One field of view of a urine filter membrane, 4× objective, 2028 × 1520 pixels. Field of view: about 1.5 mm wide and 1.1 mm high.
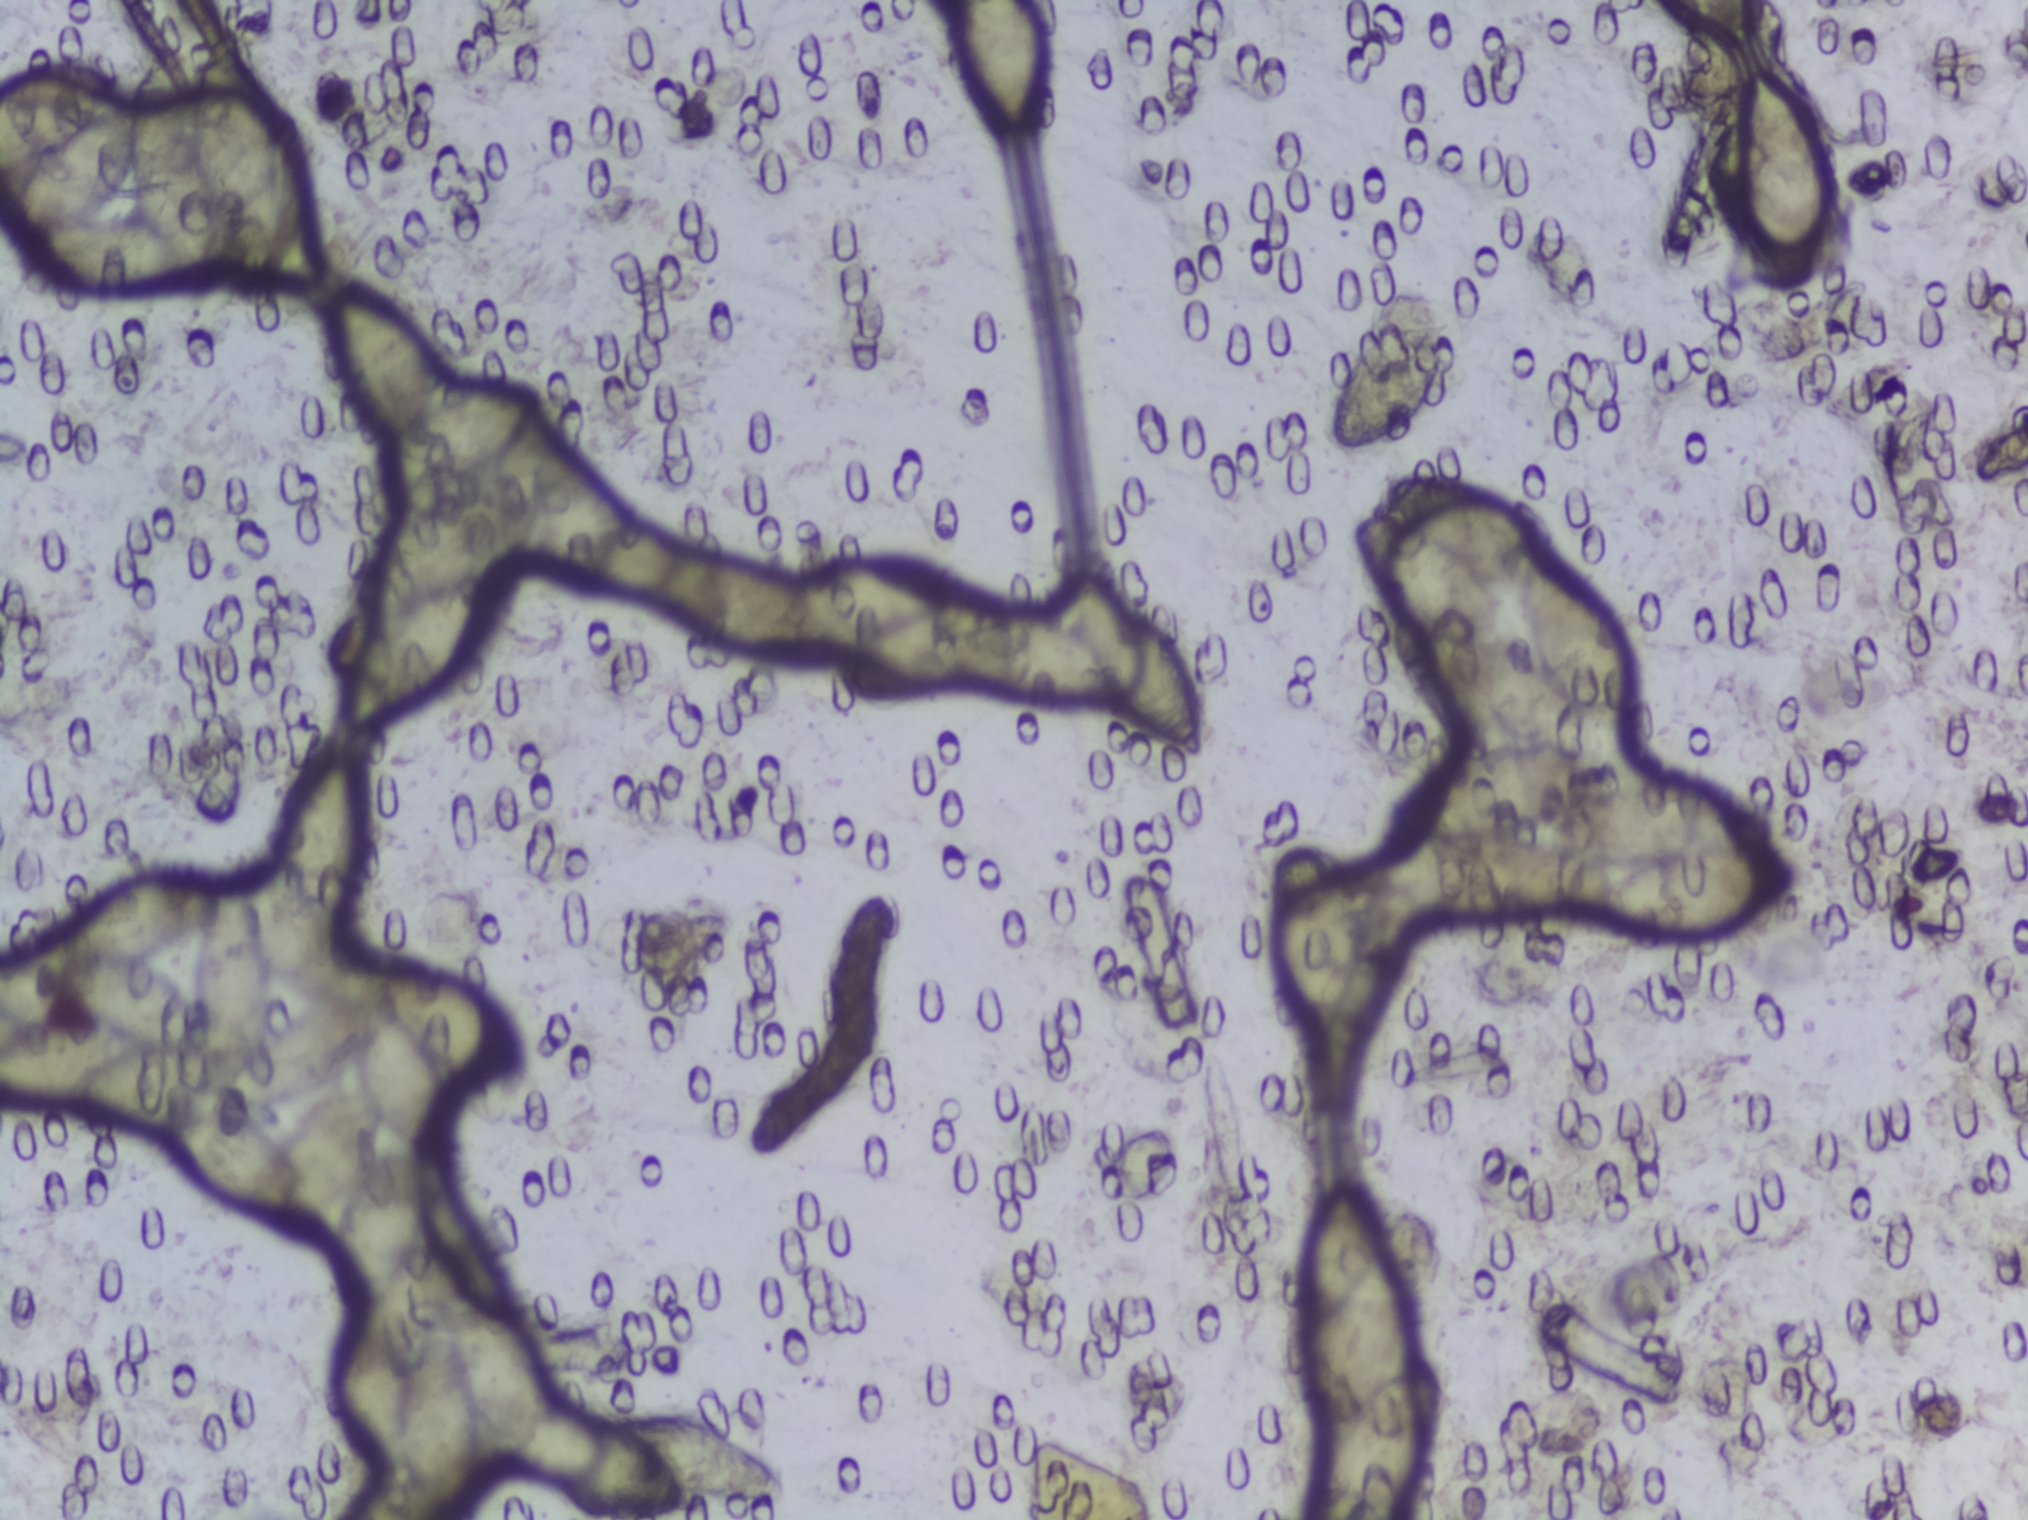
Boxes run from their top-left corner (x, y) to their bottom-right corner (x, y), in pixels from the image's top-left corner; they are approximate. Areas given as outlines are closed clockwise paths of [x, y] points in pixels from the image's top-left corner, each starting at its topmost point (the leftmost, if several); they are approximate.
Findings: 11 areas outlined as Schistosoma eggs. Locations, left to right: outline [219, 40], [252, 58], [280, 125], [294, 135], [300, 153], [306, 218], [275, 287], [254, 298], [236, 288], [228, 269], [230, 219], [216, 212], [216, 248], [205, 283], [185, 296], [100, 296], [36, 268], [25, 238], [1, 230], [1, 216], [30, 163], [0, 170], [0, 76], [38, 63], [123, 71], [107, 108], [127, 103], [140, 70], [162, 50], [178, 56], [193, 91], [201, 58] (eggs clustered together; reaching the left edge of the frame); outline [143, 869], [185, 871], [218, 892], [233, 882], [251, 890], [280, 959], [276, 1017], [328, 1004], [375, 1007], [372, 977], [386, 969], [445, 972], [510, 1011], [531, 1066], [504, 1079], [443, 1071], [454, 1121], [451, 1154], [427, 1163], [410, 1158], [424, 1188], [412, 1249], [428, 1268], [430, 1287], [471, 1290], [505, 1316], [541, 1375], [550, 1408], [609, 1419], [633, 1413], [690, 1416], [756, 1444], [788, 1473], [790, 1494], [737, 1500], [692, 1491], [689, 1509], [669, 1512], [582, 1507], [523, 1474], [510, 1445], [475, 1425], [471, 1505], [452, 1519], [425, 1516], [406, 1490], [400, 1467], [375, 1464], [333, 1405], [330, 1369], [357, 1318], [337, 1296], [325, 1249], [332, 1228], [309, 1249], [280, 1243], [256, 1217], [223, 1213], [180, 1178], [157, 1136], [159, 1121], [63, 1106], [61, 1097], [23, 1096], [0, 1084], [0, 1035], [24, 1027], [0, 1013], [0, 960], [37, 942], [47, 923], [97, 885] (eggs clustered together; reaching the left and bottom edges of the frame); box (279, 753) to (365, 916); box (339, 286) to (538, 495); outline [560, 441], [576, 445], [608, 501], [612, 525], [676, 533], [701, 555], [774, 571], [798, 587], [809, 573], [832, 565], [939, 561], [952, 576], [953, 603], [993, 597], [1003, 612], [1076, 624], [1076, 586], [1084, 577], [1112, 579], [1153, 609], [1184, 647], [1196, 684], [1200, 749], [1177, 753], [1145, 734], [1118, 695], [1047, 705], [1002, 695], [971, 679], [908, 698], [849, 694], [844, 670], [855, 644], [835, 643], [837, 653], [818, 662], [786, 662], [725, 644], [676, 615], [658, 592], [641, 600], [617, 599], [573, 580], [540, 531], [502, 576], [500, 626], [479, 660], [420, 709], [383, 724], [352, 721], [350, 675], [370, 623], [384, 607], [370, 603], [369, 569], [395, 519], [484, 474], [533, 477], [538, 458] (eggs clustered together); box (960, 0) to (1045, 137) (reaching the top edge of the frame); box (1271, 848) to (1356, 1007); box (1300, 1188) to (1440, 1519) (reaching the bottom edge of the frame); box (1328, 291) to (1462, 453); outline [1429, 473], [1490, 485], [1532, 510], [1550, 529], [1551, 547], [1572, 553], [1599, 577], [1633, 631], [1640, 697], [1629, 722], [1605, 726], [1582, 714], [1581, 729], [1561, 742], [1581, 752], [1590, 782], [1640, 781], [1683, 797], [1694, 810], [1695, 836], [1680, 854], [1788, 855], [1794, 880], [1776, 902], [1712, 929], [1654, 926], [1595, 905], [1540, 910], [1466, 878], [1450, 862], [1450, 838], [1431, 836], [1443, 866], [1441, 913], [1423, 922], [1402, 910], [1379, 859], [1380, 826], [1390, 803], [1425, 768], [1489, 747], [1531, 744], [1467, 717], [1423, 682], [1397, 637], [1399, 627], [1417, 624], [1379, 593], [1355, 552], [1352, 533], [1359, 516], [1389, 512], [1383, 484], [1395, 475] (eggs clustered together); box (1742, 74) to (1826, 285). An outlined area can hold more than one egg.